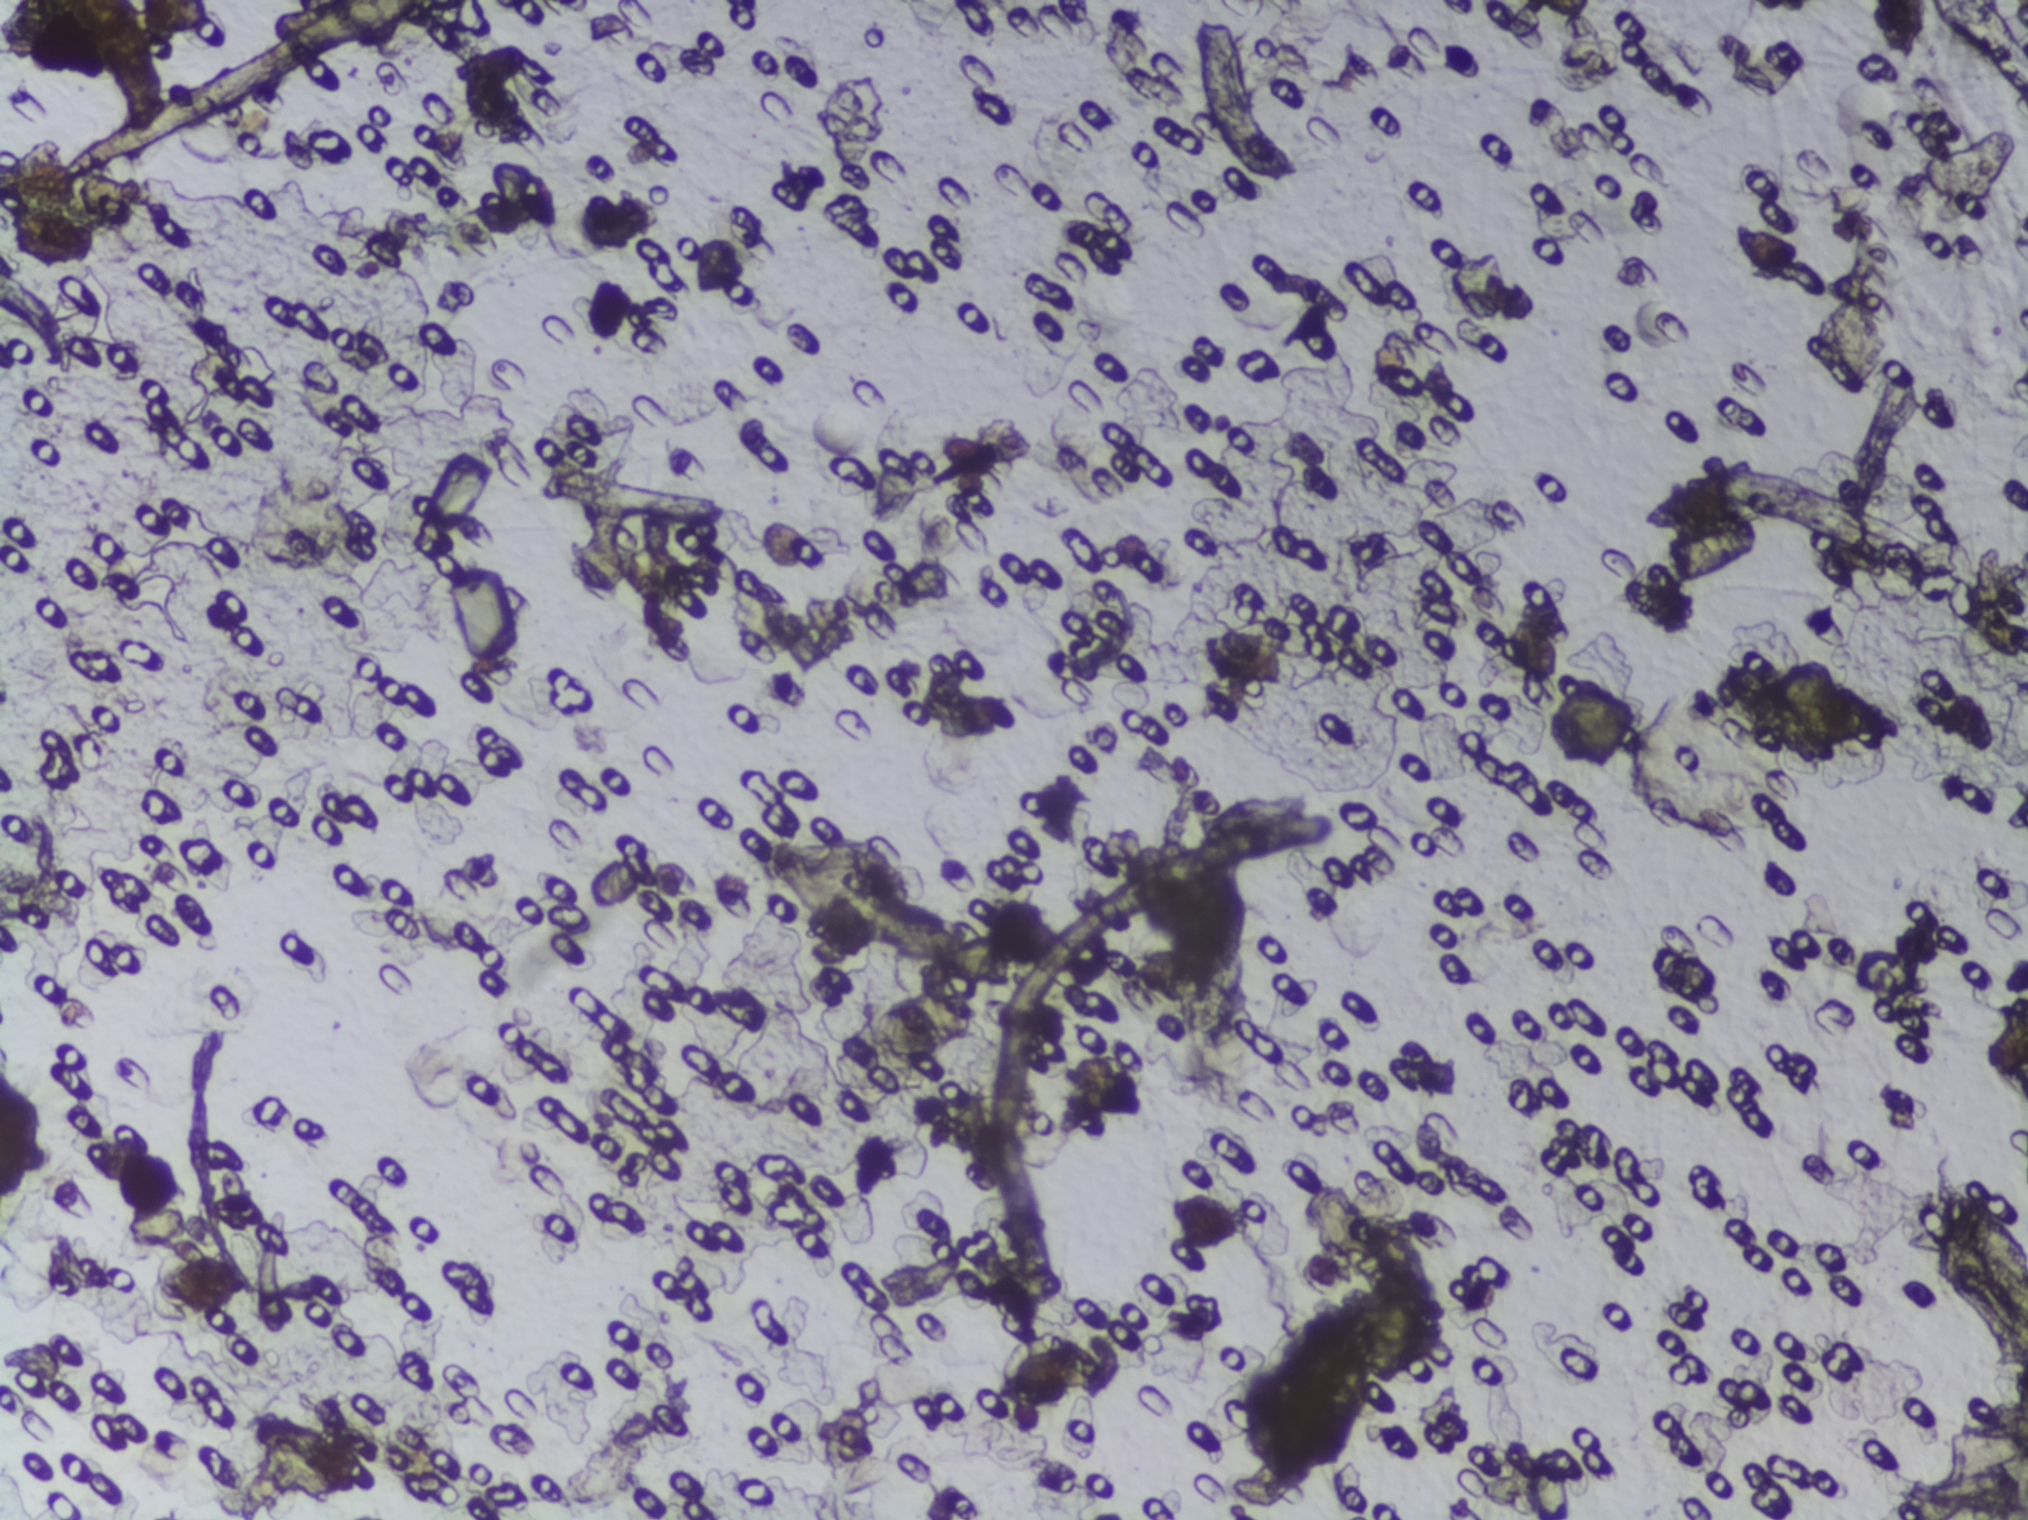
Urine filter membrane photographed through a 4× microscope objective.
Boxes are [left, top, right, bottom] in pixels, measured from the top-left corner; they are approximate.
One area of this image is outlined as Schistosoma eggs: [1931, 1171, 2027, 1379] (reaching the right edge of the frame). An outlined area can hold more than one egg.